Urine filtration membrane under a 4× objective, photographed by an automated digital microscope.
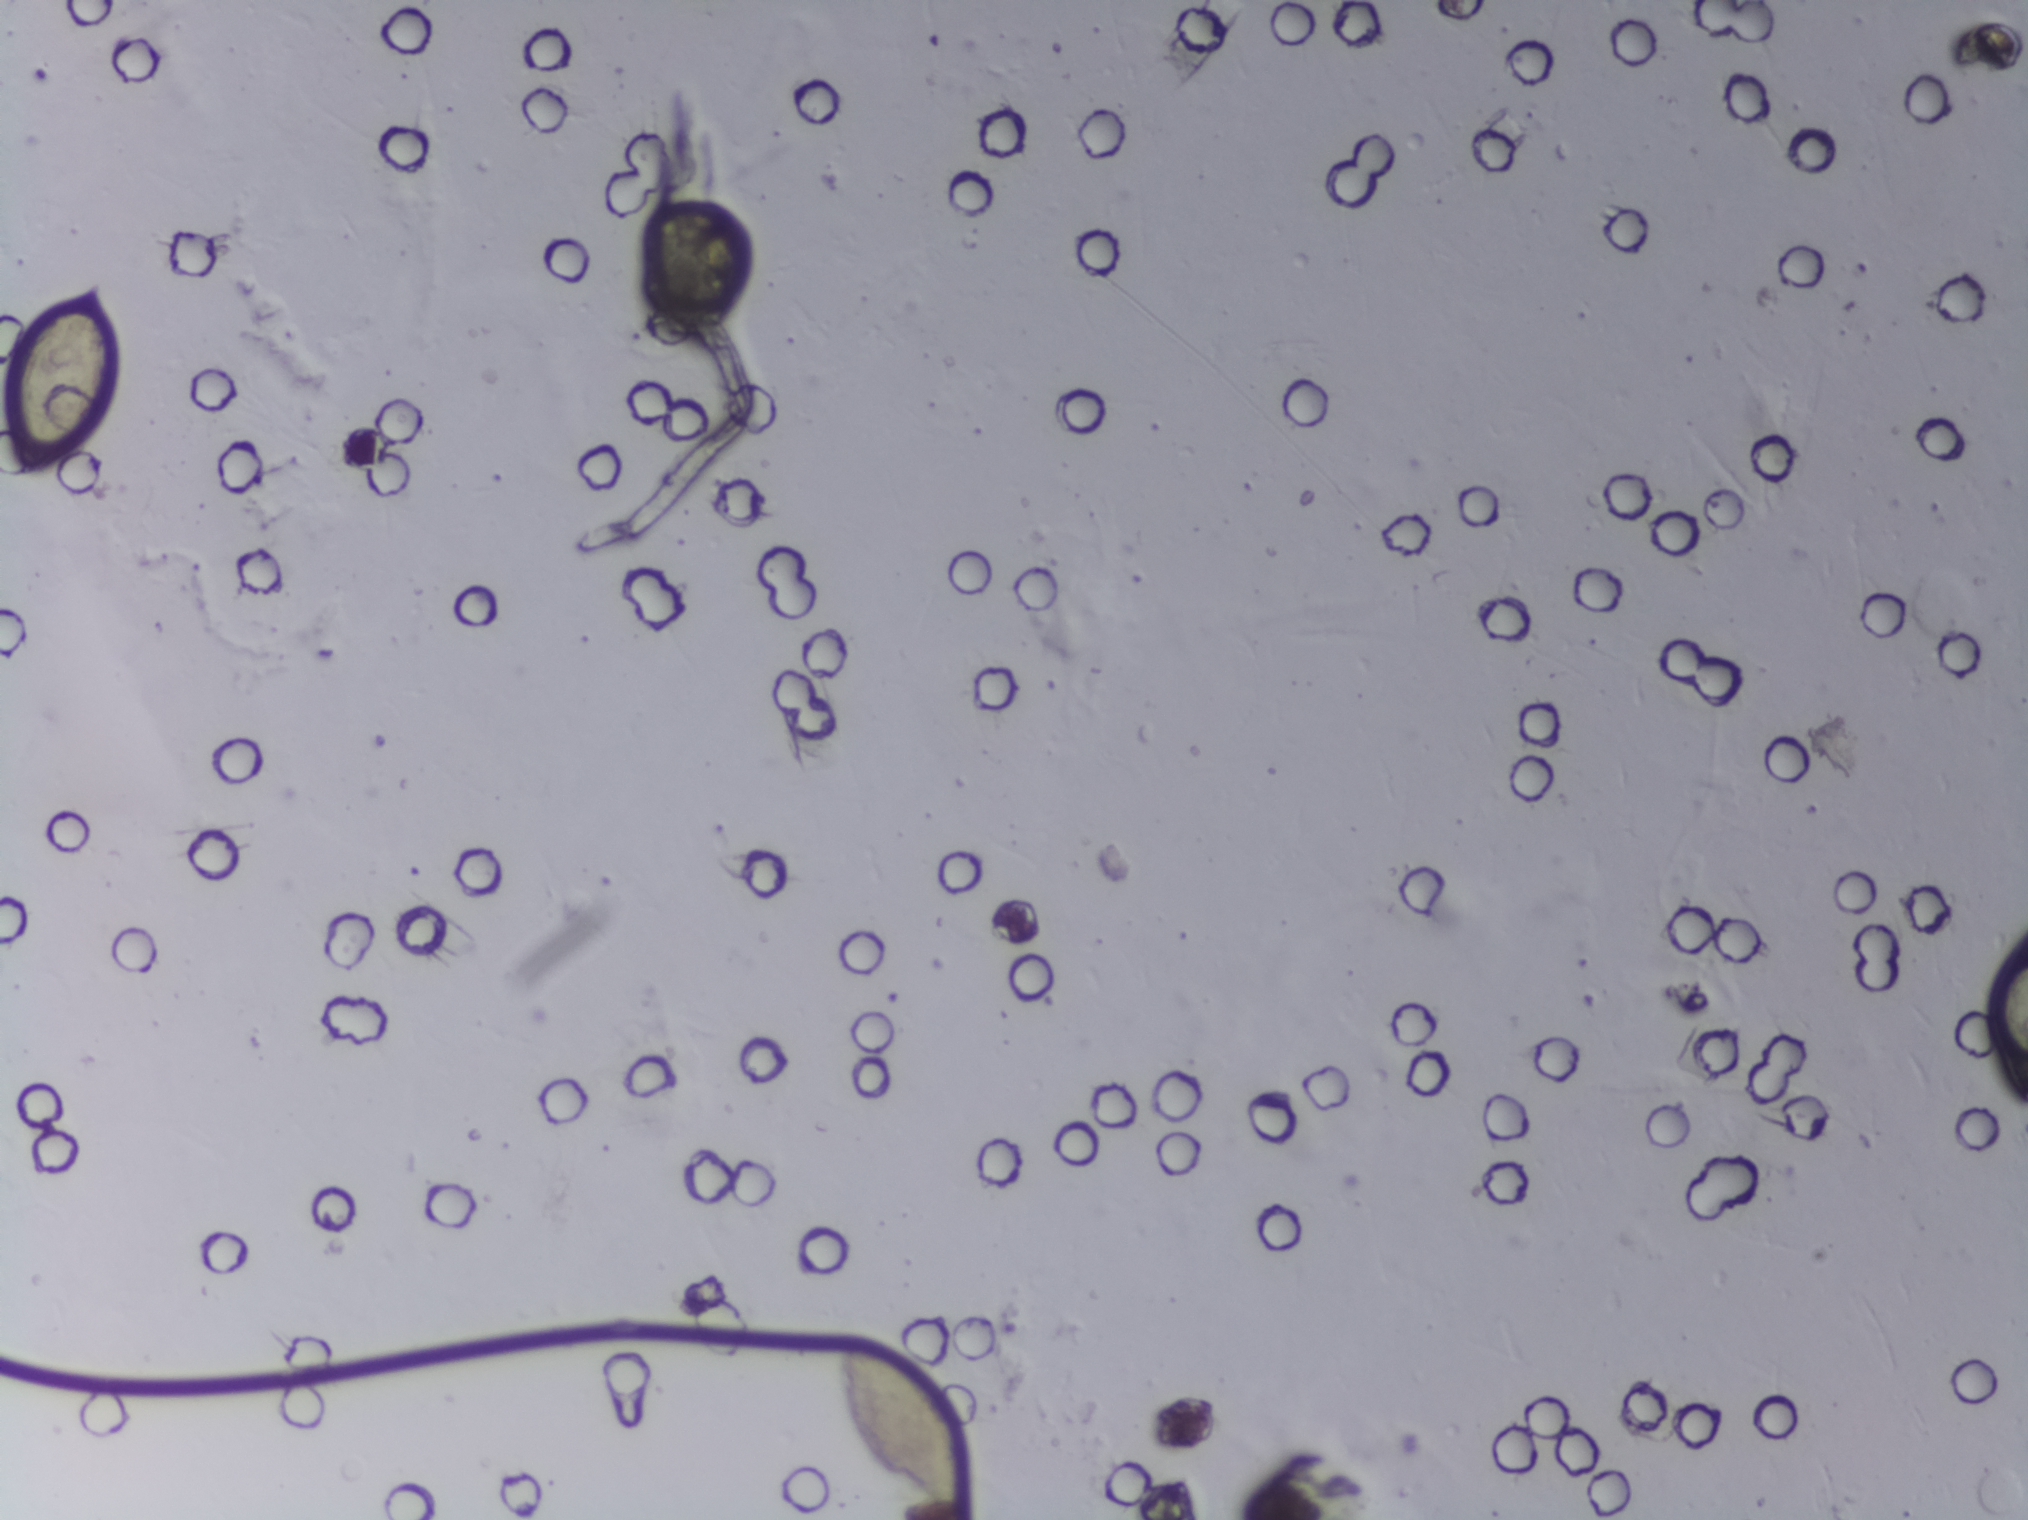
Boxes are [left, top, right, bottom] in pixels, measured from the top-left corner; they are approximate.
Areas outlined as Schistosoma eggs, left to right:
1. [1, 271, 120, 482]
2. [830, 1330, 976, 1513]
About 1.1% of the image's pixels are marked (the marked pixels themselves, not the boxes around them). A single outlined area may contain several eggs.